Urine filtration membrane under a 4× objective, photographed by an automated digital microscope.
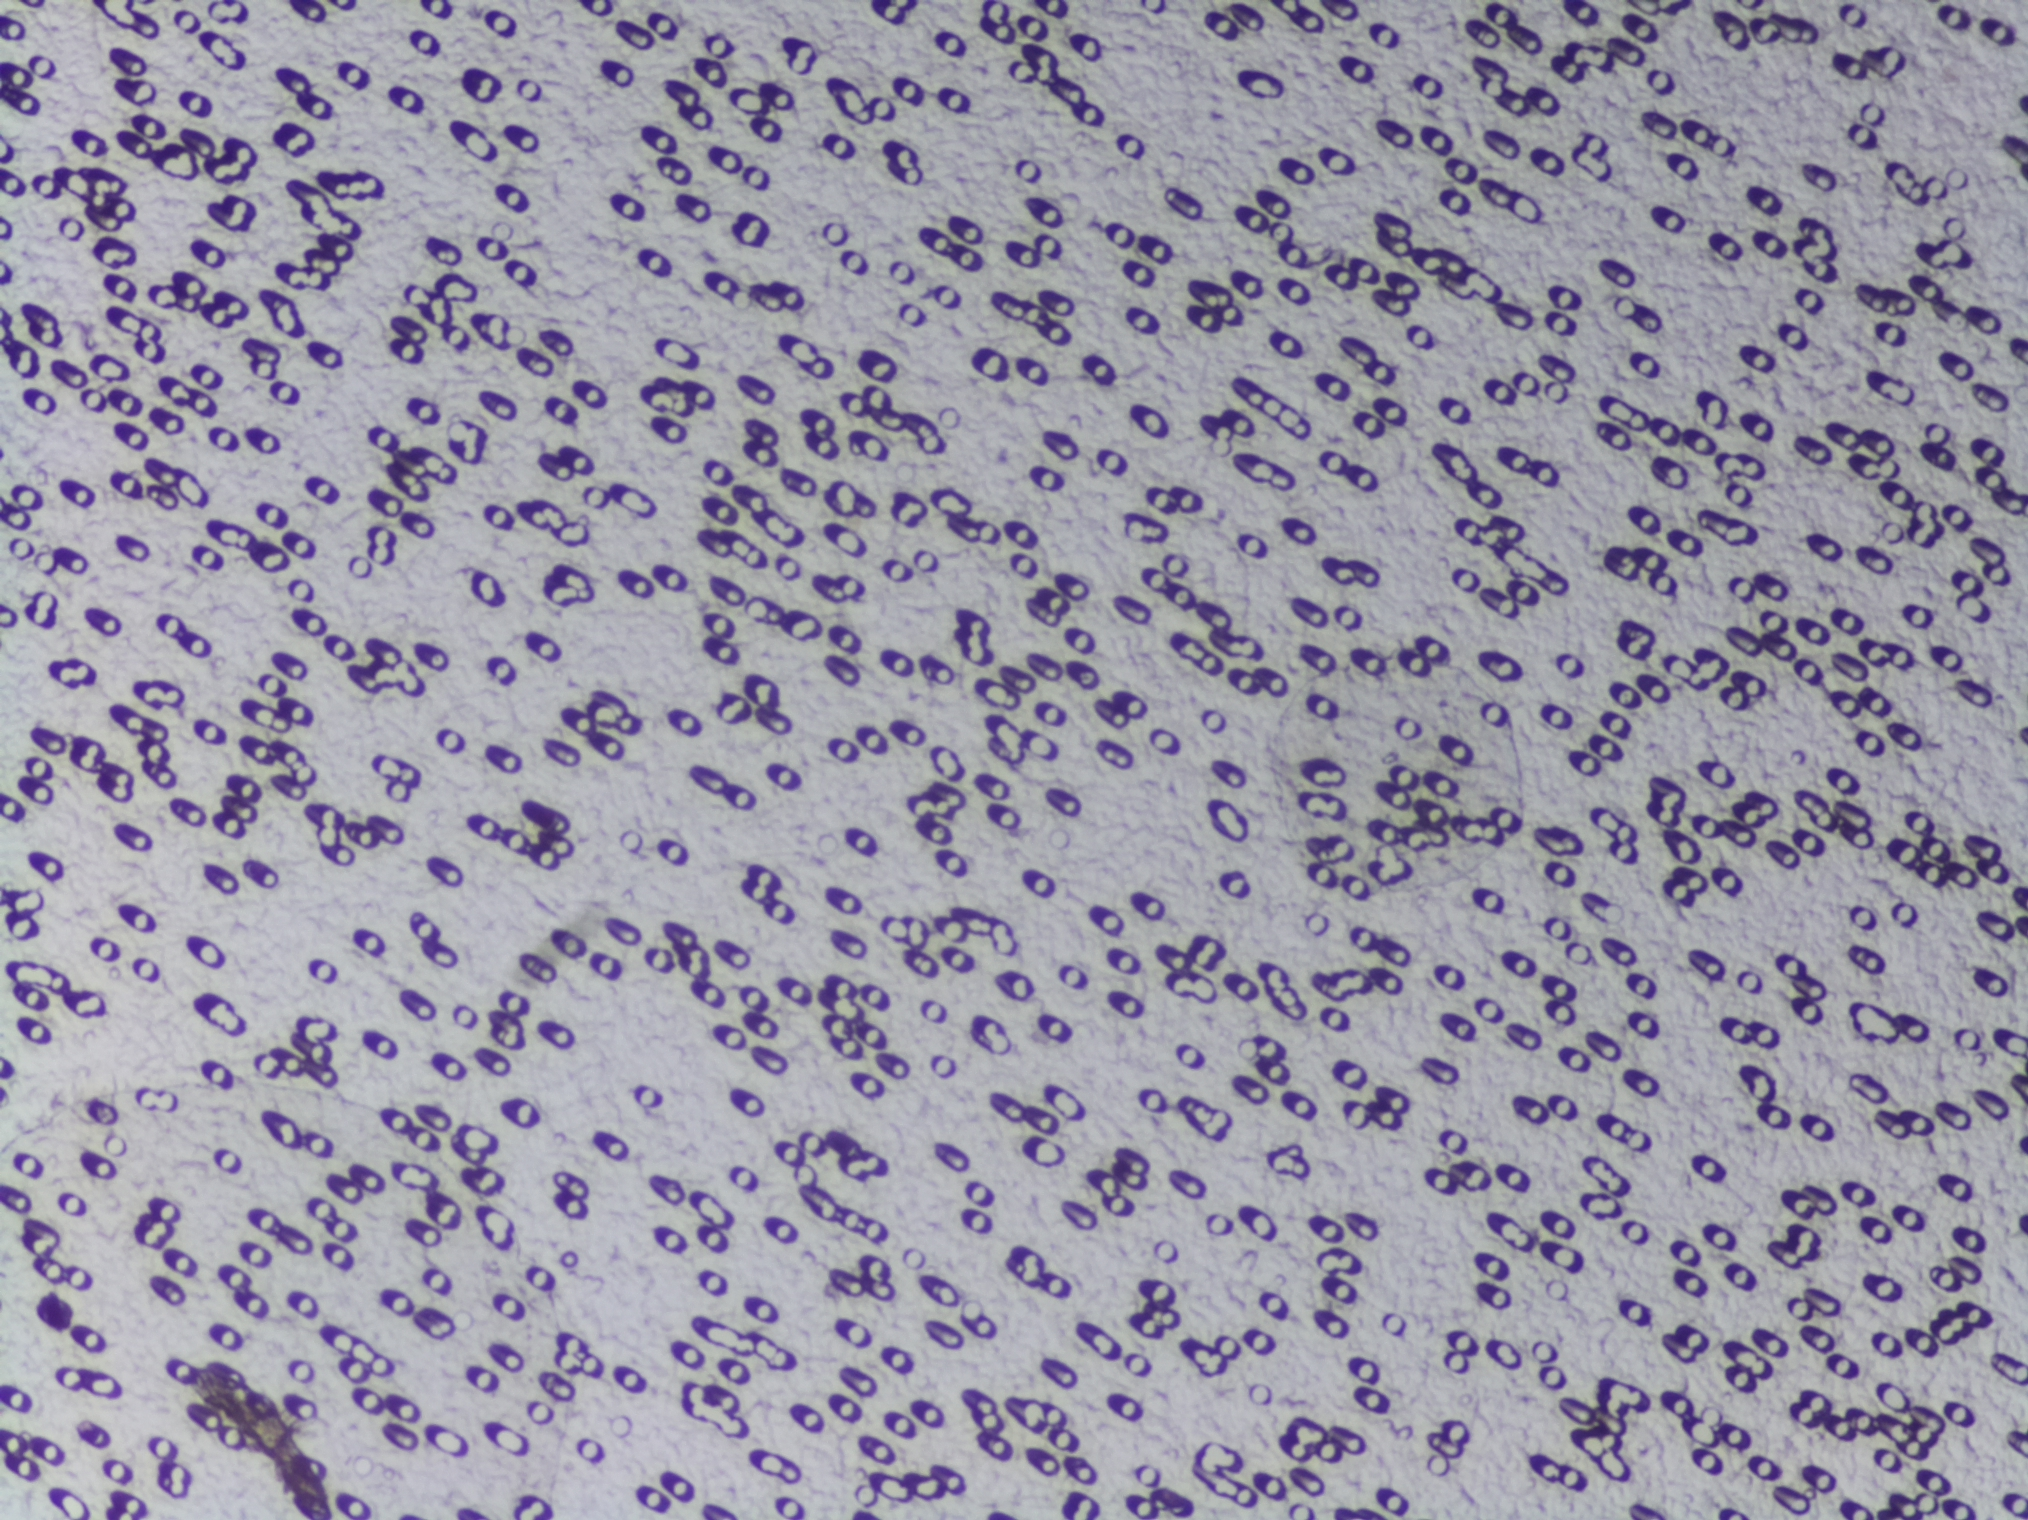
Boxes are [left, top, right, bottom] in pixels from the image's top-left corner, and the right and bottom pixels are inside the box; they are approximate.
The expert annotation marks no Schistosoma egg in this field of view.